Microscope photograph (4× objective) of a membrane that a urine sample was filtered through.
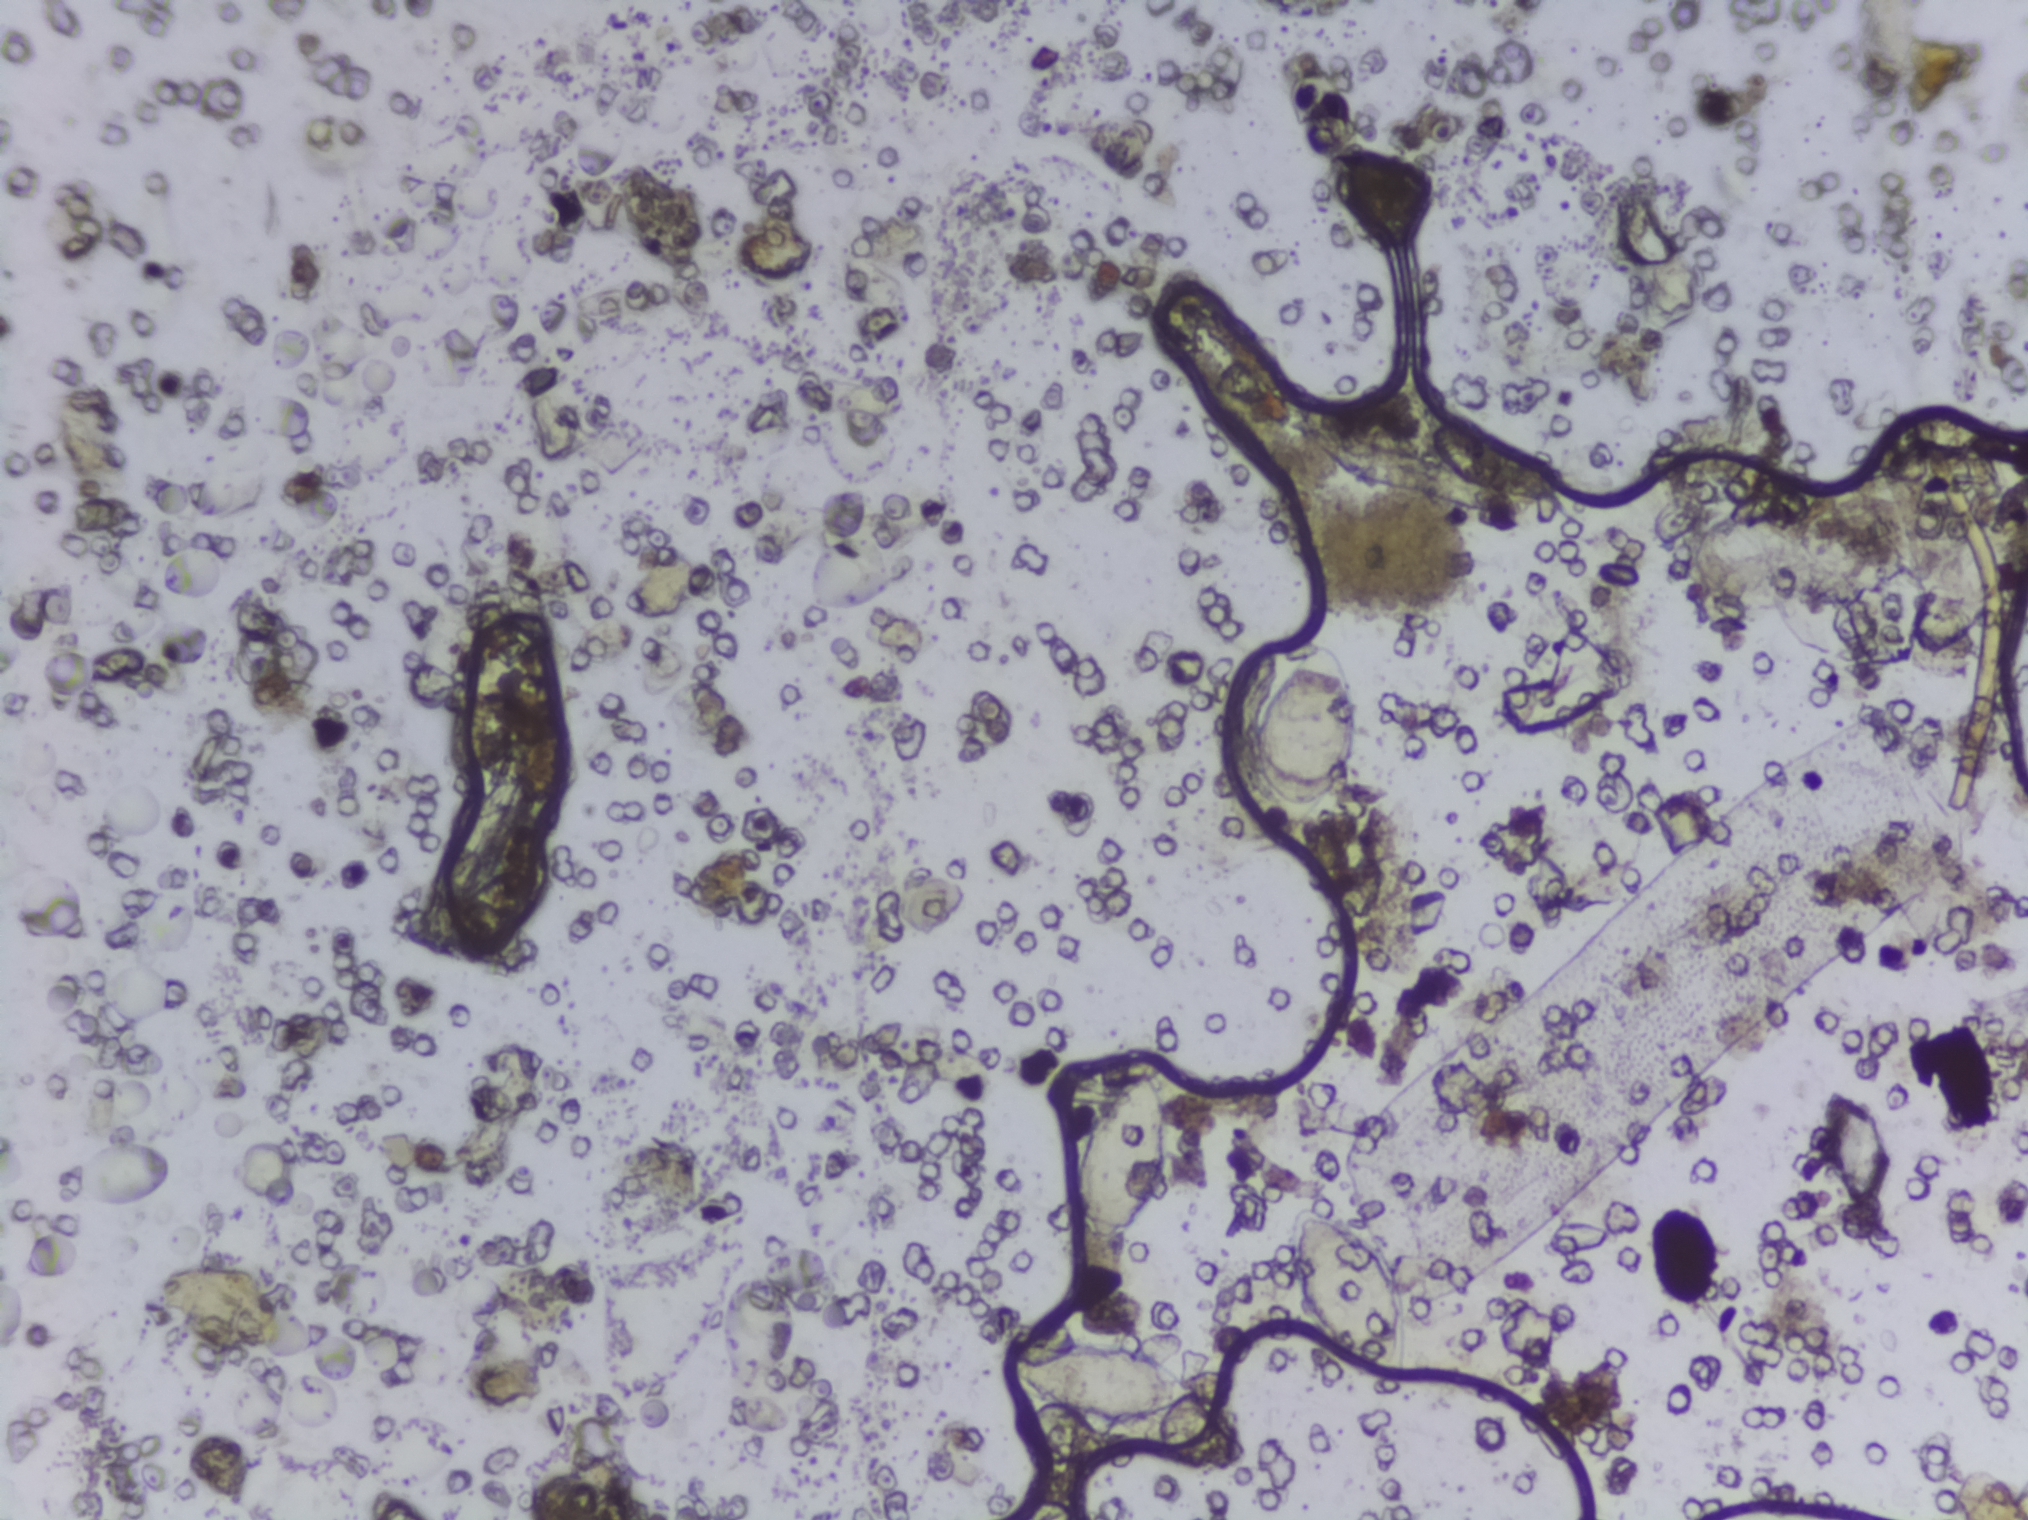
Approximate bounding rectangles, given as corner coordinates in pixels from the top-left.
Areas outlined as Schistosoma eggs, left to right:
1. (x1=1008, y1=1343, x2=1198, y2=1419)
2. (x1=1078, y1=1074, x2=1169, y2=1245)
3. (x1=1249, y1=639, x2=1355, y2=843)
4. (x1=1289, y1=1207, x2=1405, y2=1378)
An outlined area can hold more than one egg.